Photomicrograph of a urine filtration membrane, 4× objective.
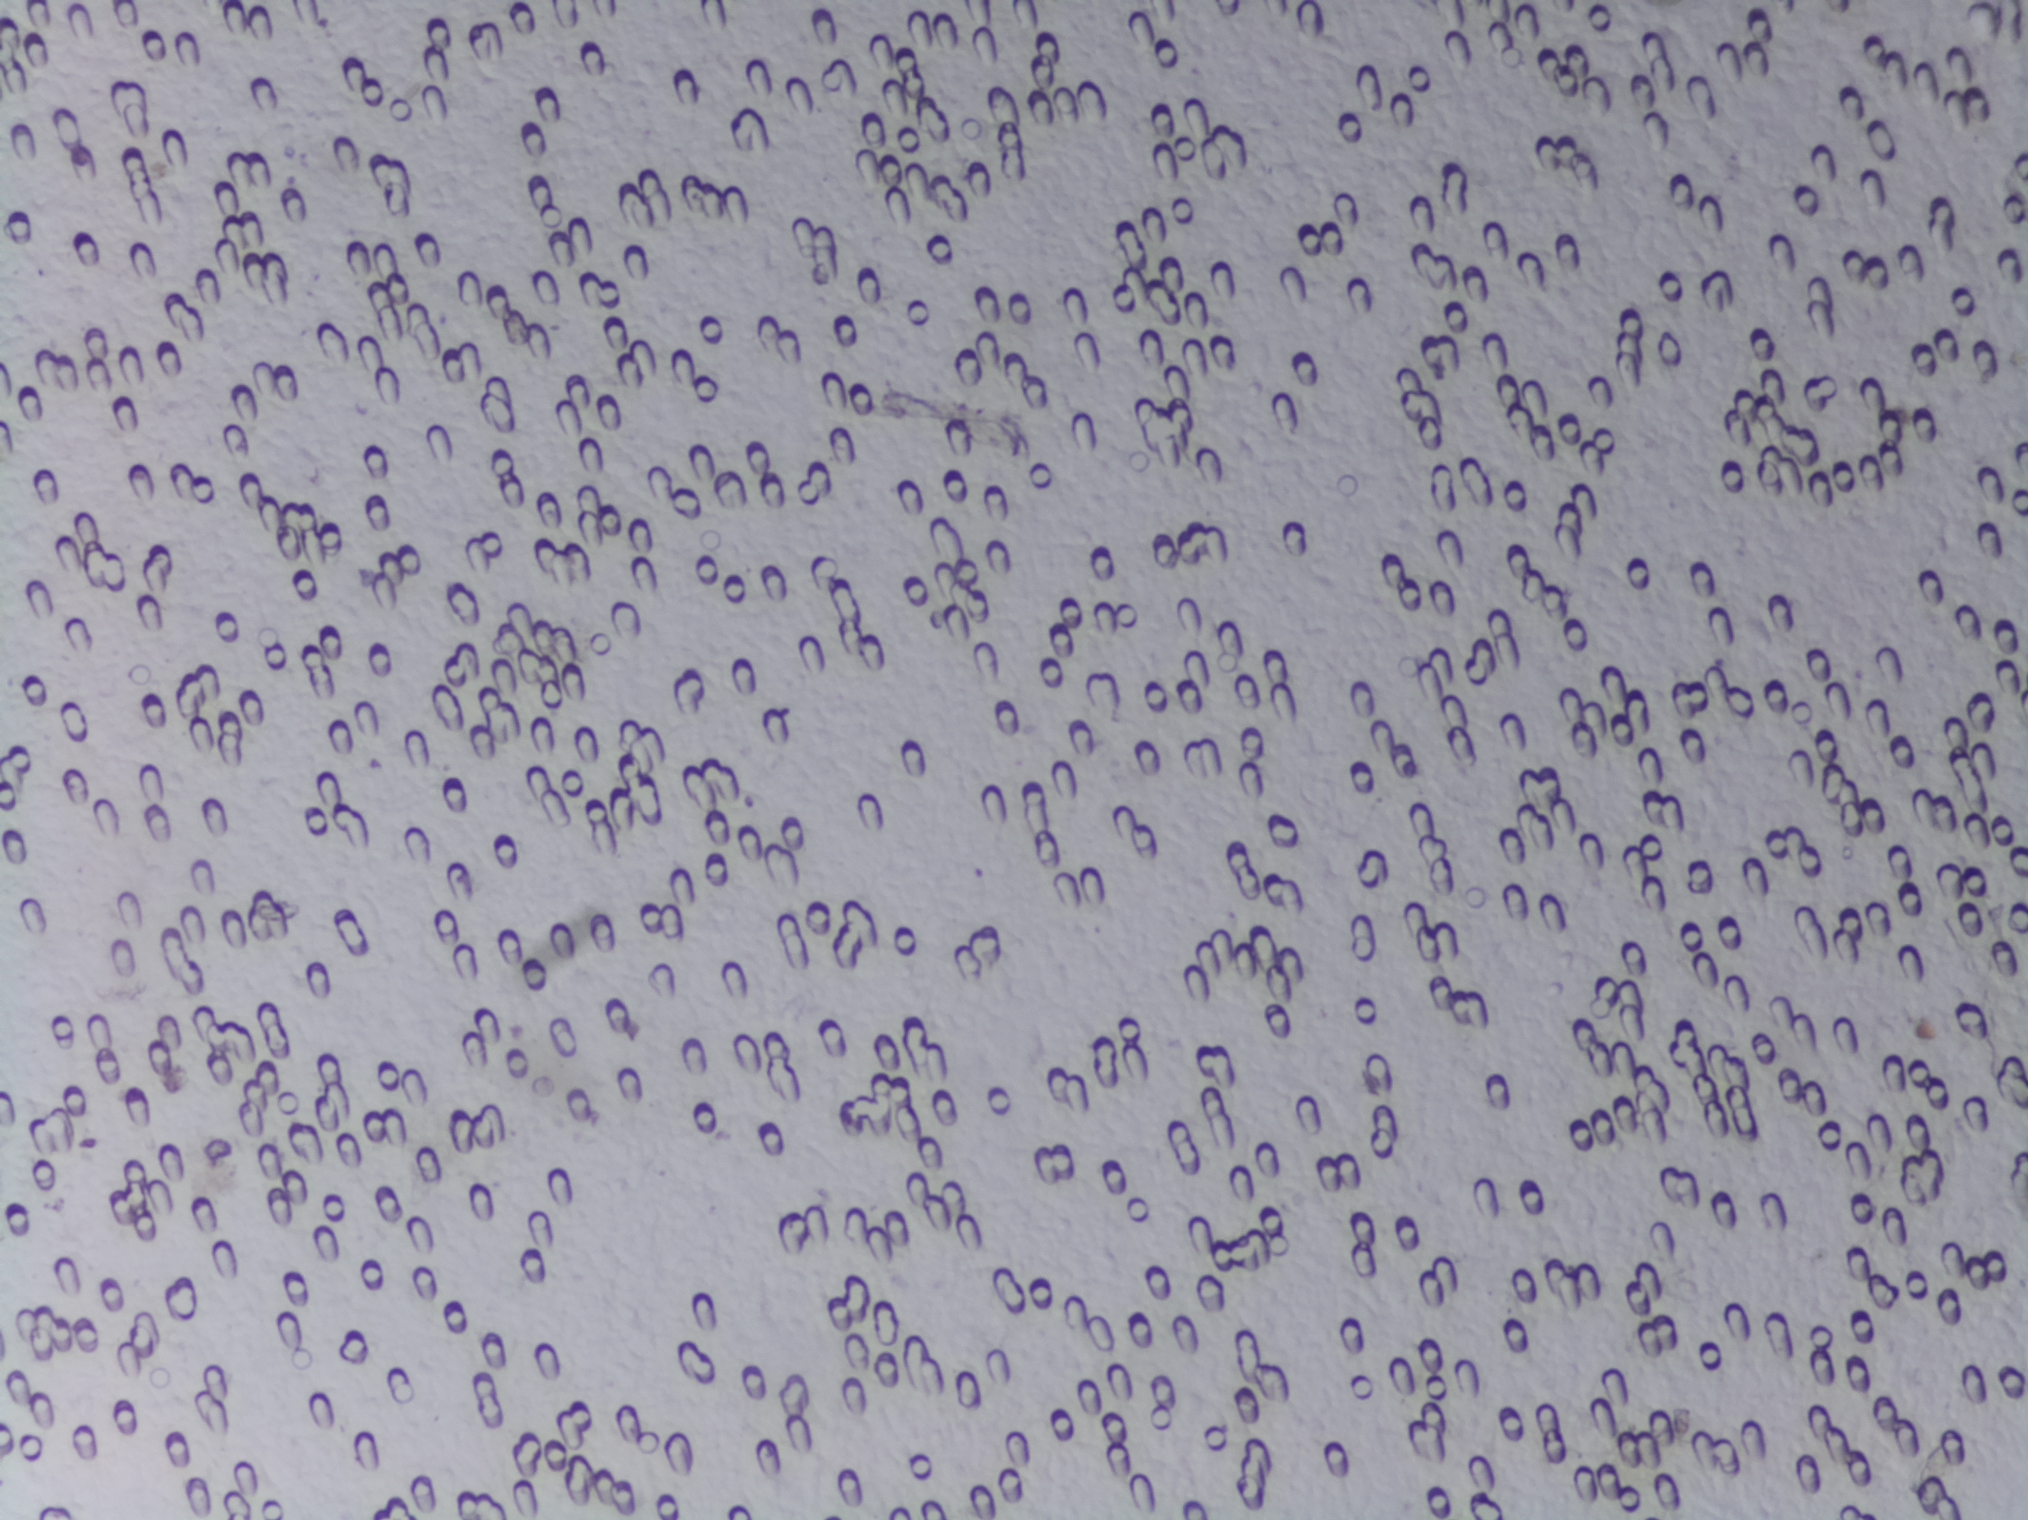
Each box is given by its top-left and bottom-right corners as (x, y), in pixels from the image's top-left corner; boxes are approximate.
Schistosoma eggs: none outlined.